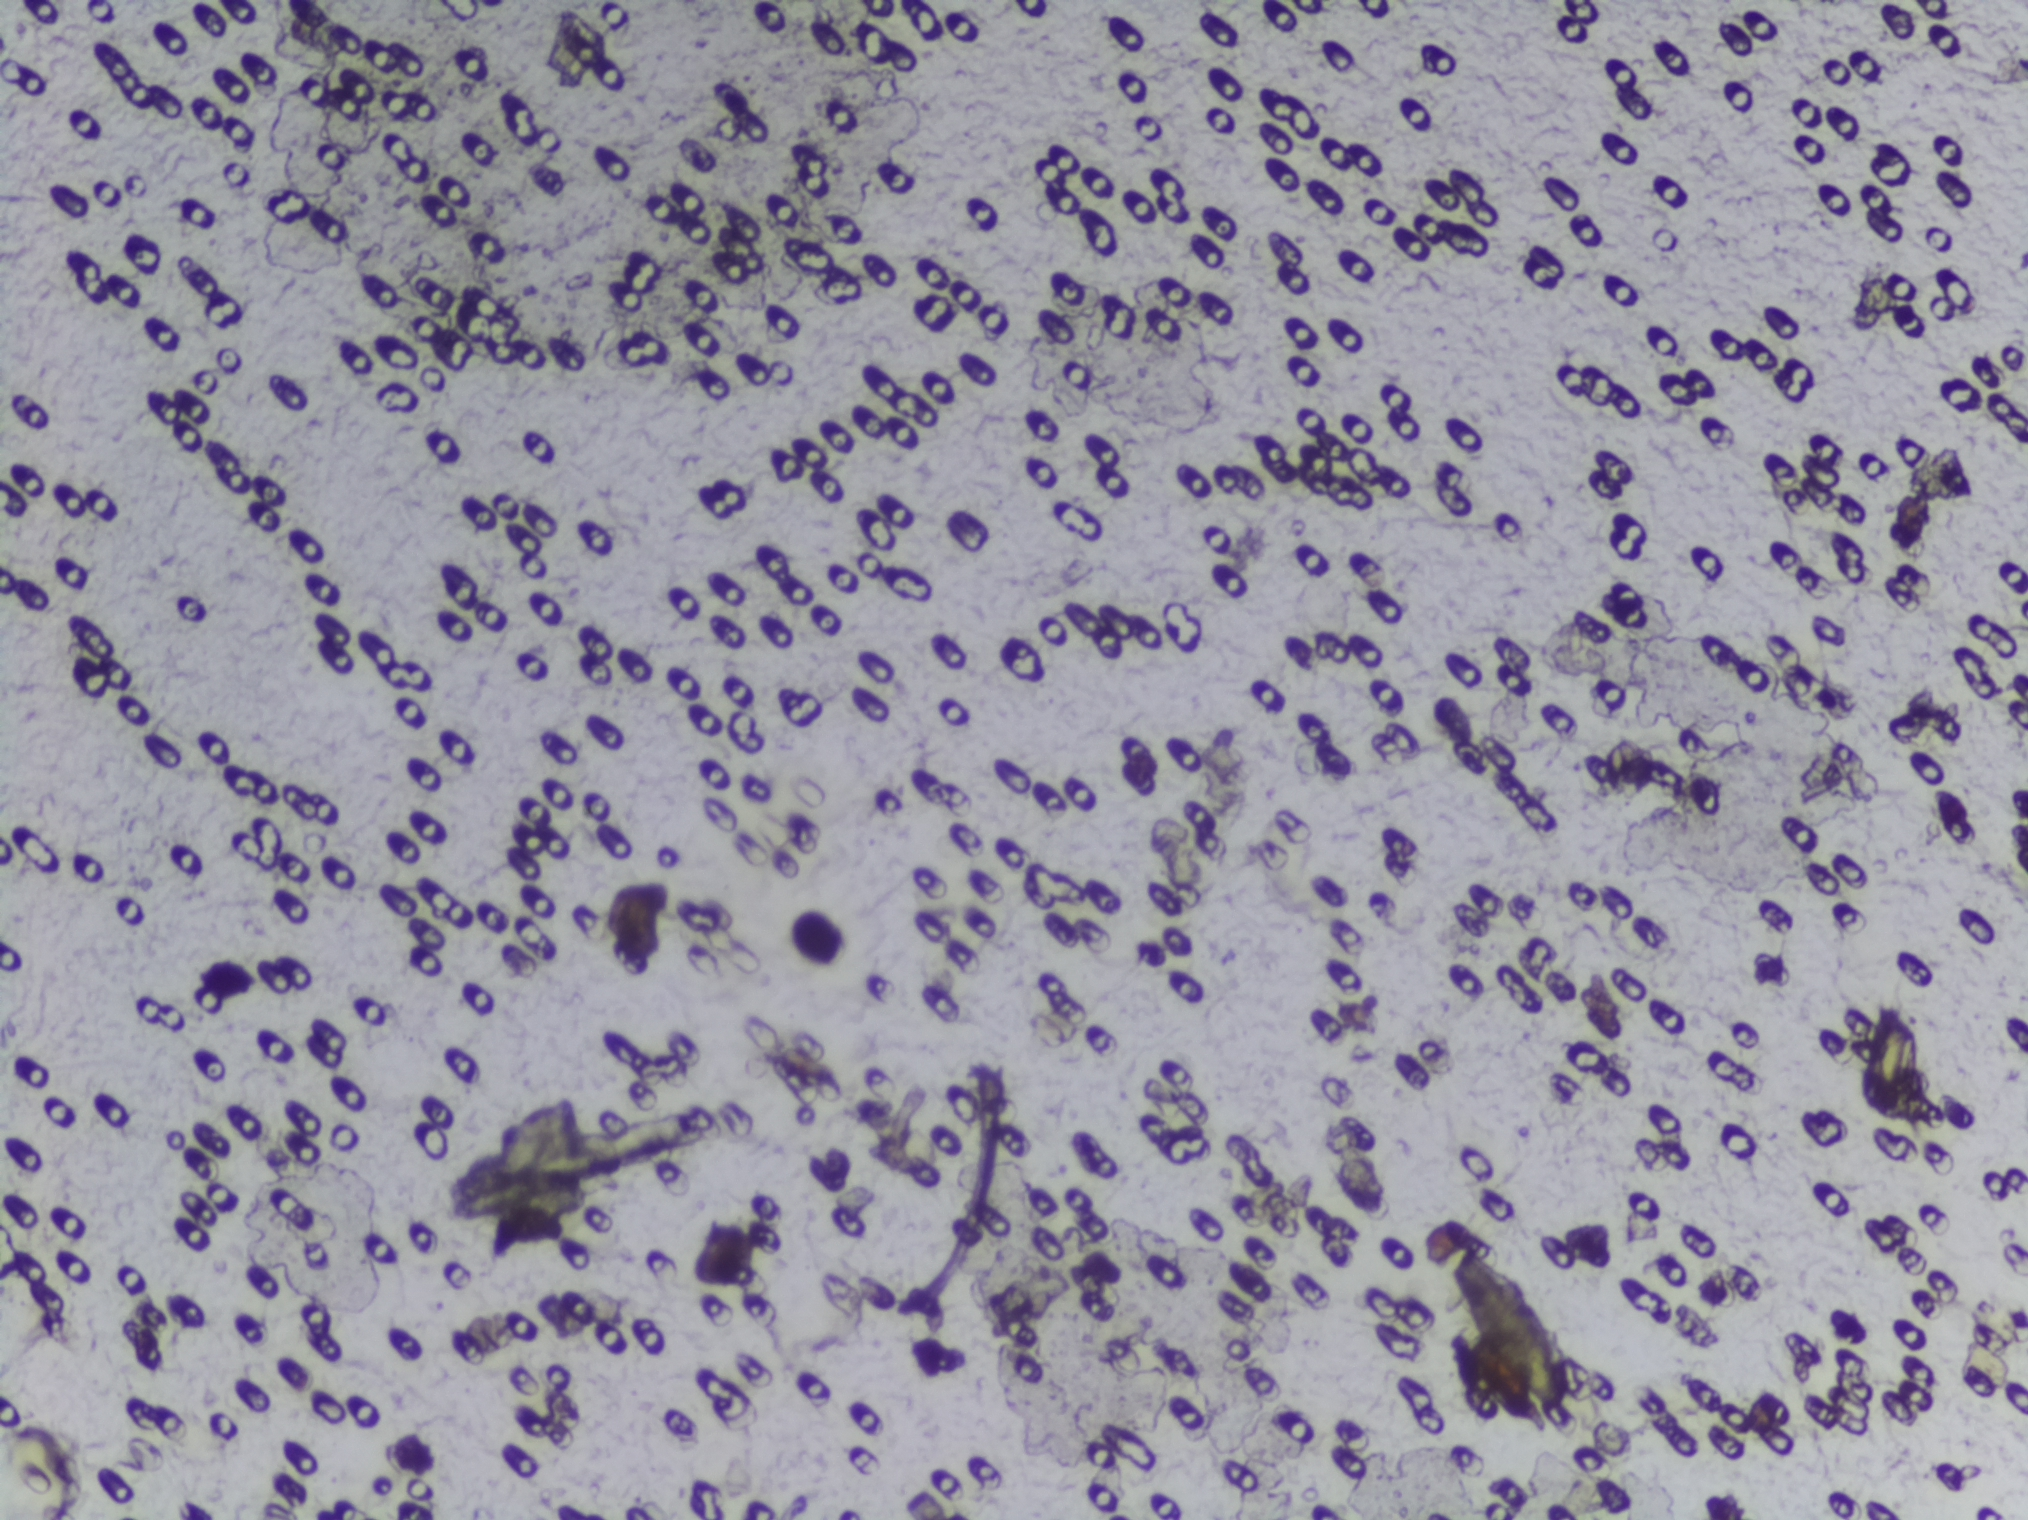
Urine filter membrane photographed through a 4× microscope objective.
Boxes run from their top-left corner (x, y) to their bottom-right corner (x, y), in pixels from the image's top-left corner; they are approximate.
Findings: one area outlined as Schistosoma eggs. Location: (1434, 1224) to (1601, 1440). Marked pixels, not the box around them: about 0.8% of the image. An outlined area can hold more than one egg.